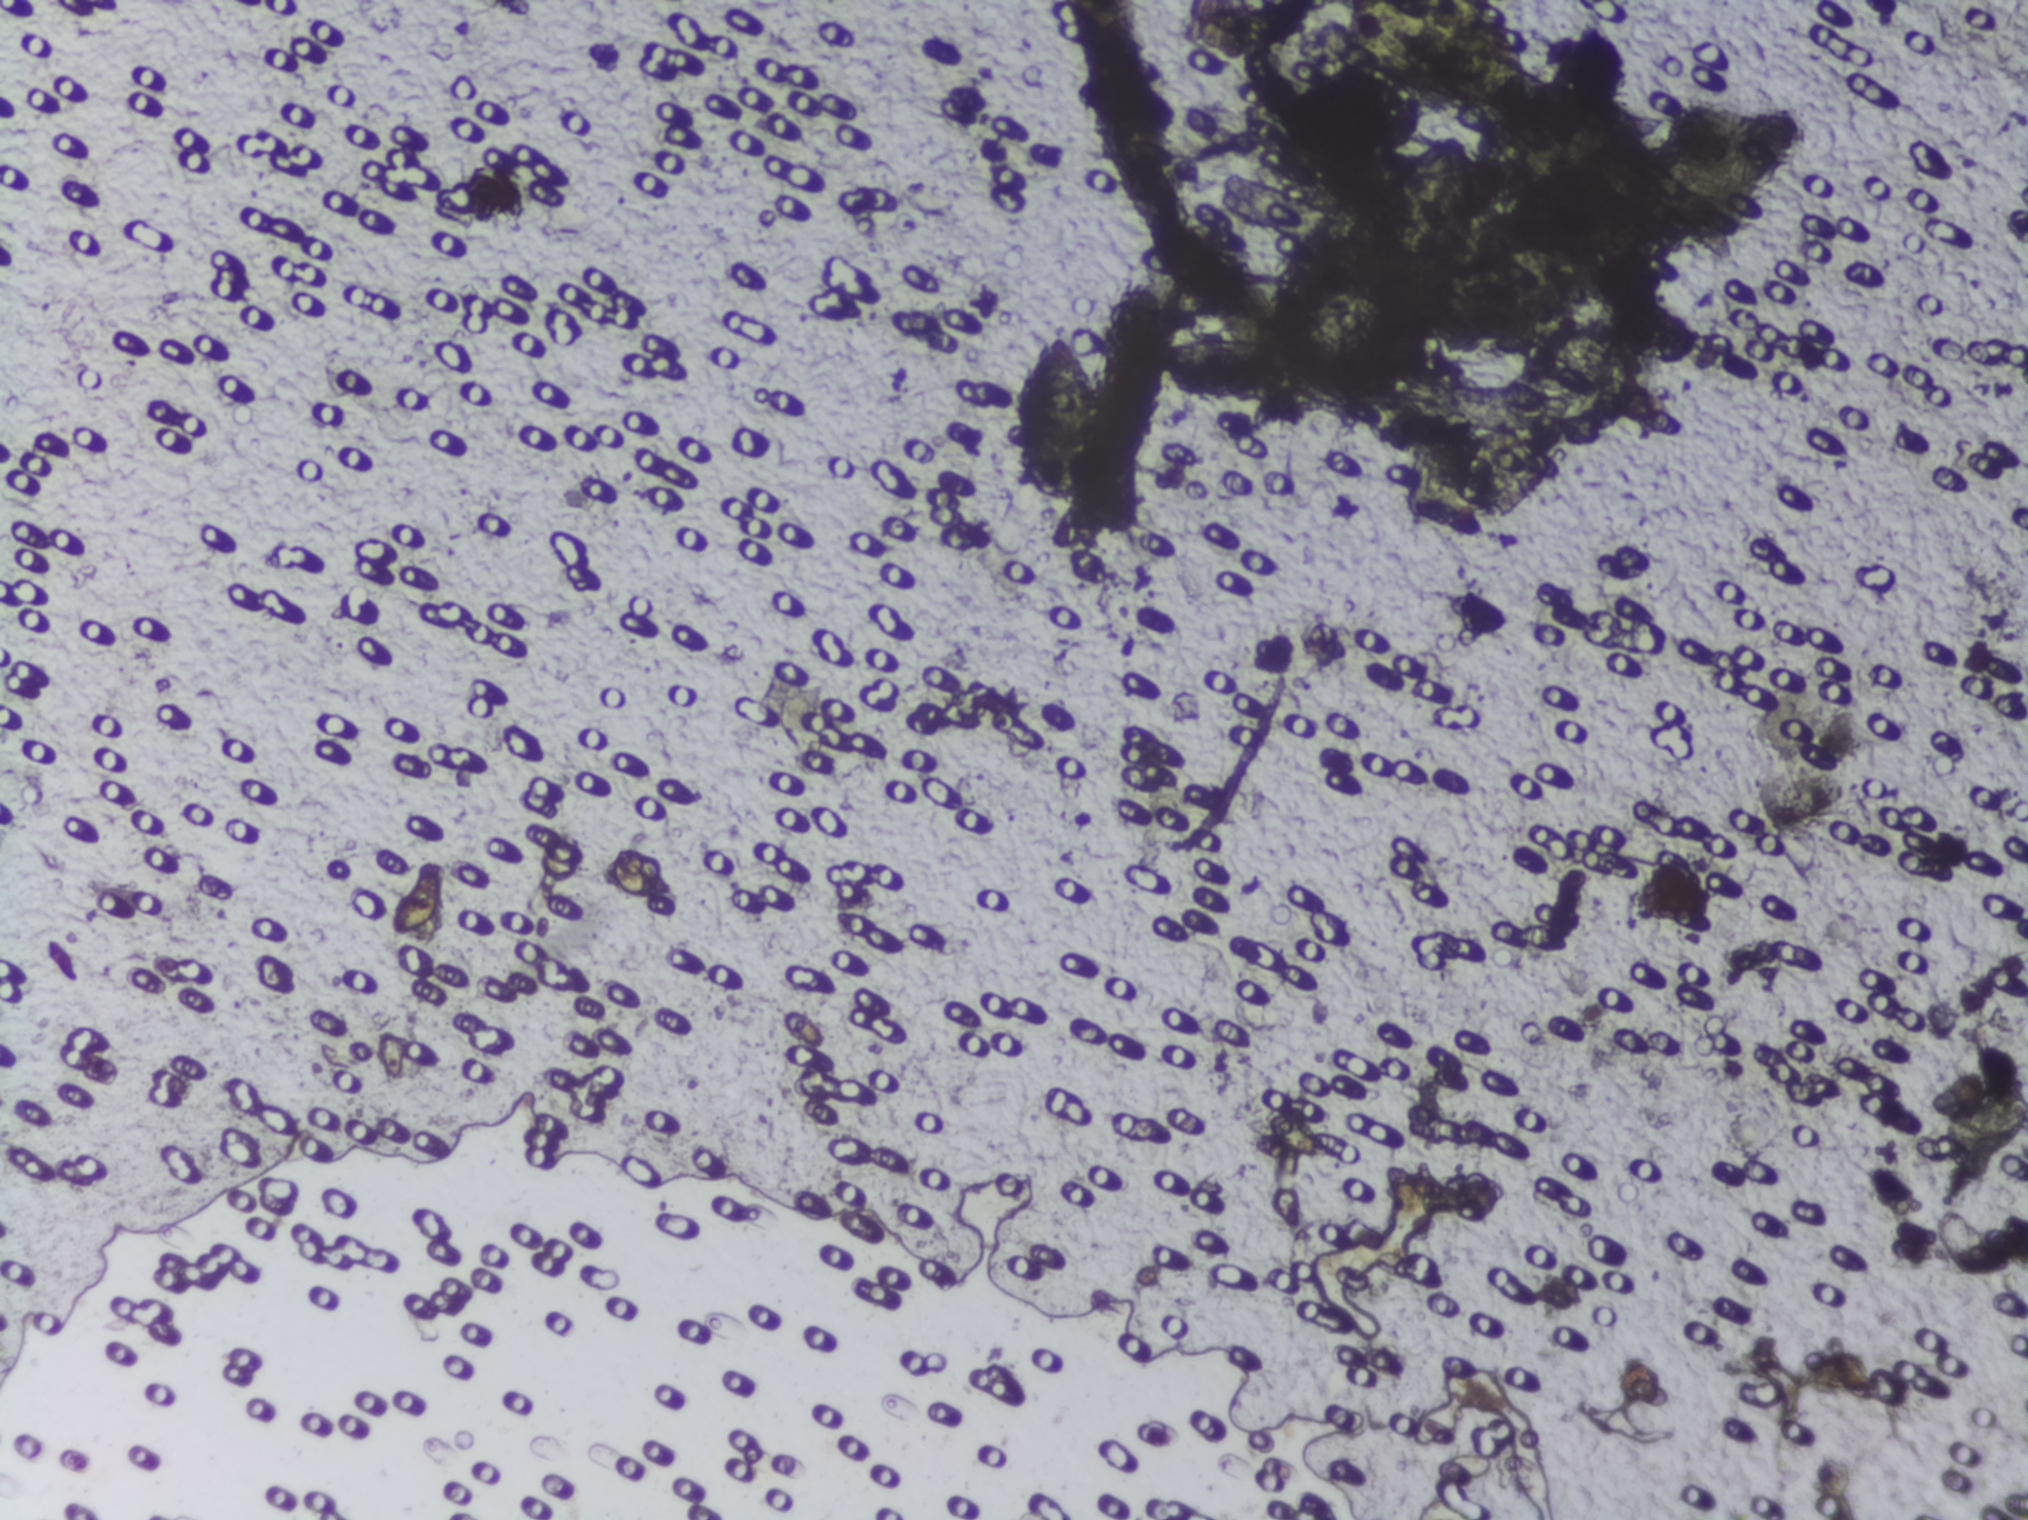
Photograph from an automated digital microscope: urine filter membrane, 4× objective.
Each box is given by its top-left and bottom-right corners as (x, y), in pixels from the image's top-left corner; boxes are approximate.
Schistosoma eggs are outlined in one area of this image: top-left (1012, 332), bottom-right (1099, 501). Marked pixels, not the box around them: about 0.4% of the image. An outlined area can hold more than one egg. Any one outlined egg may, rarely, be S. mansoni rather than S. haematobium.